Photomicrograph of a urine filtration membrane, 4× objective.
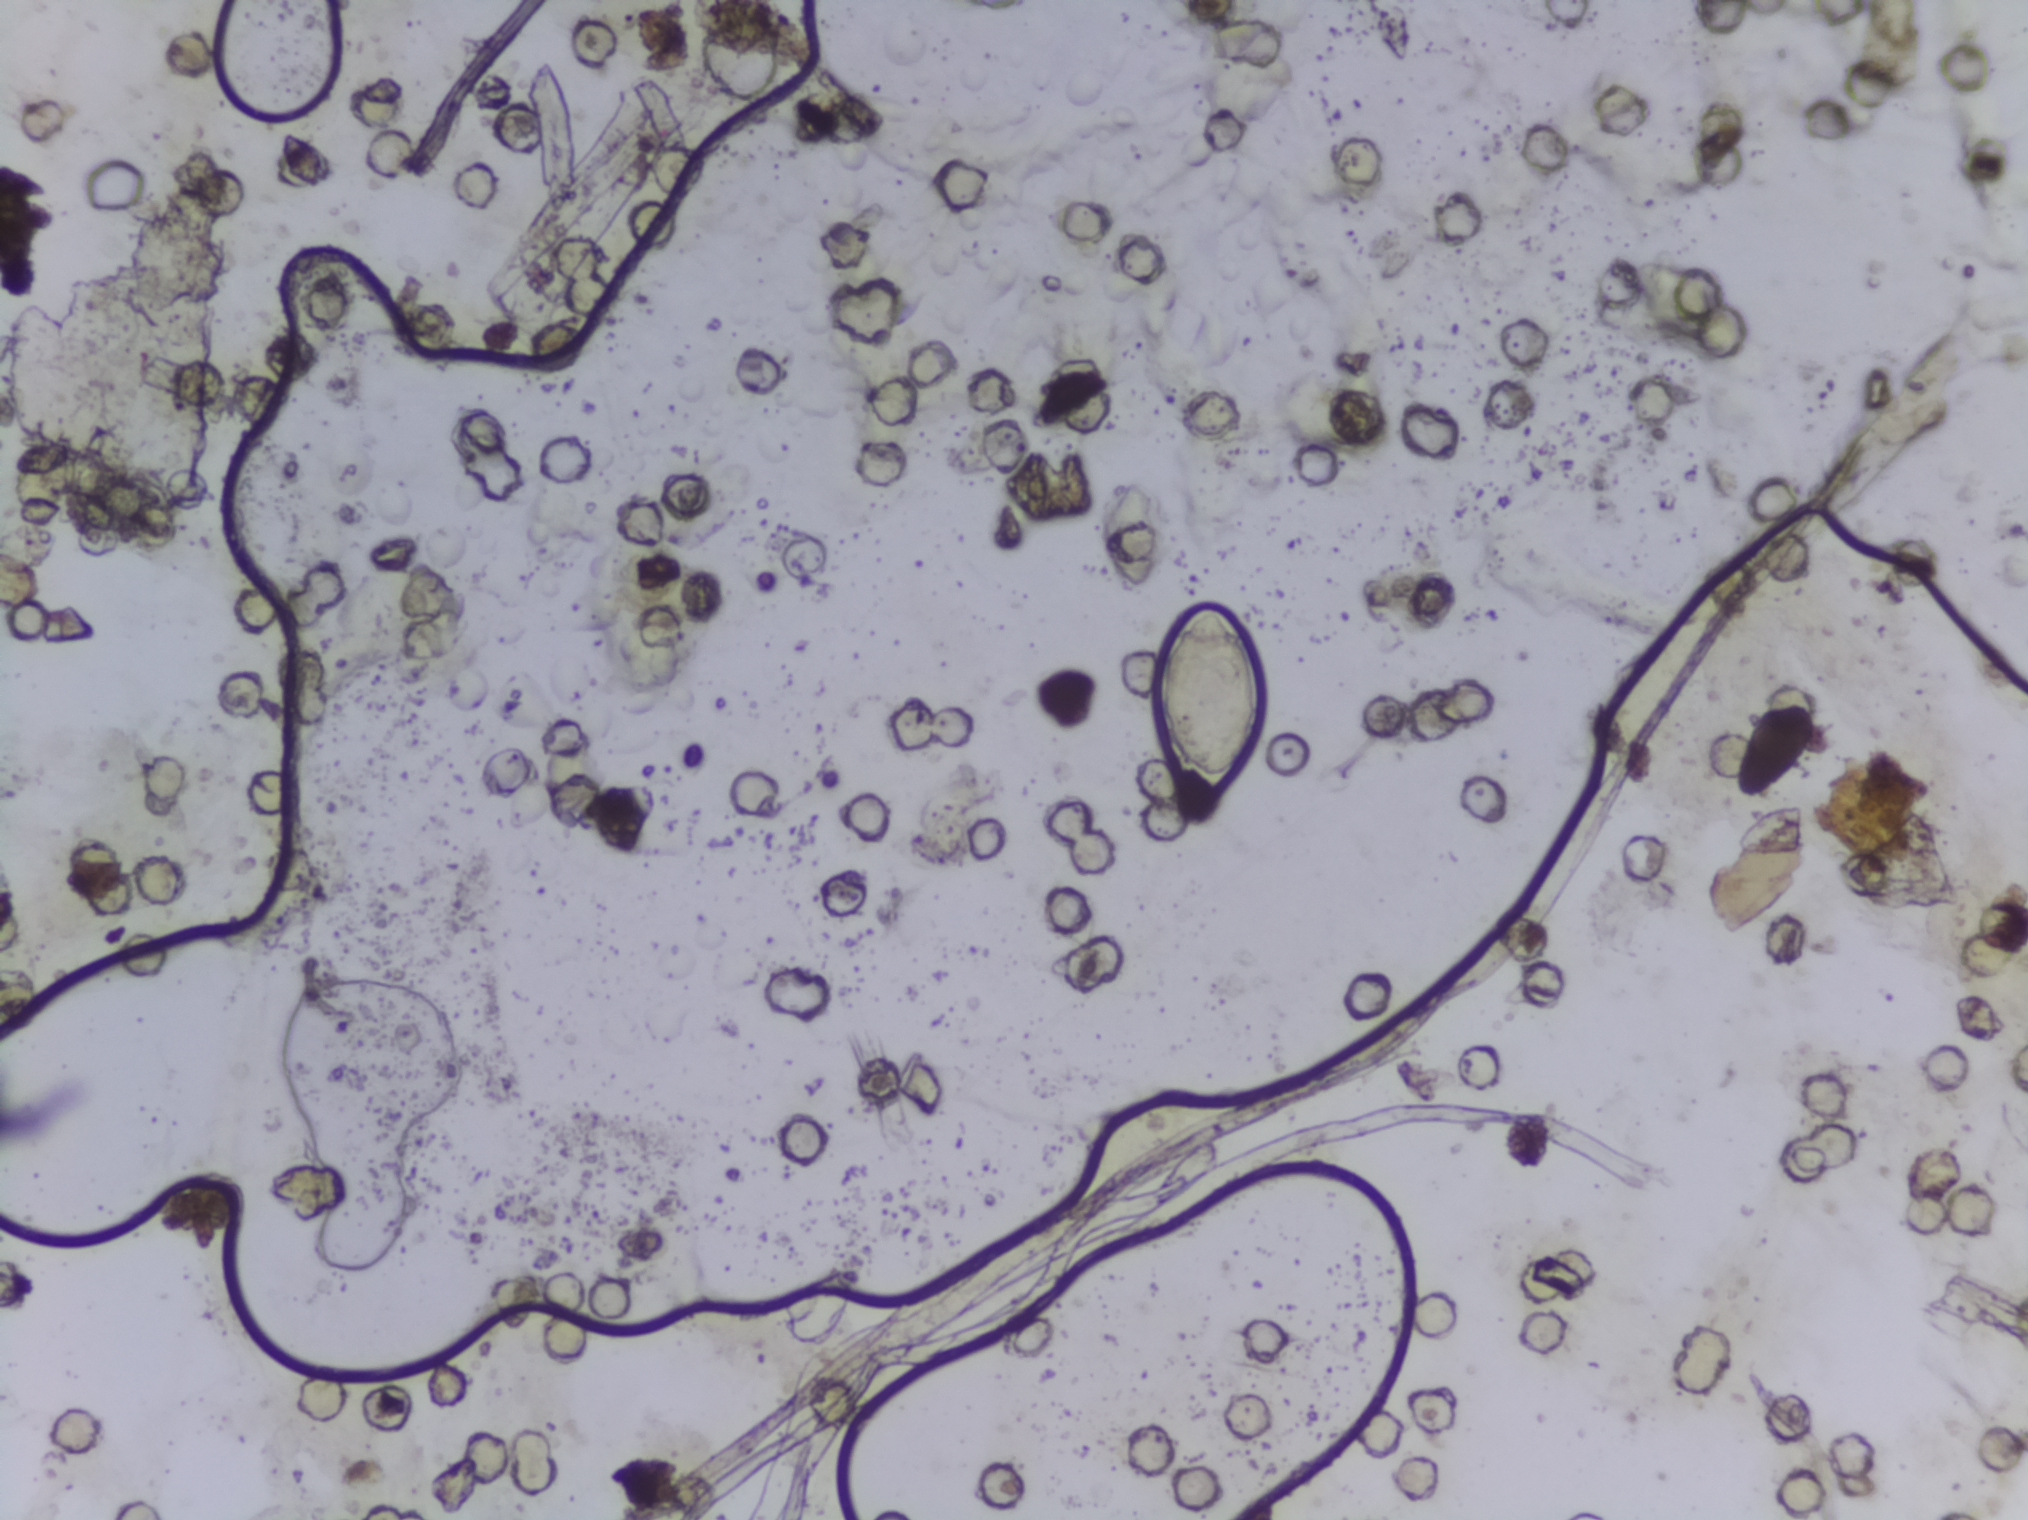
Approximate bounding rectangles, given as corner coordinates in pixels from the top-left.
Findings: one area outlined as Schistosoma eggs. Location: (x1=1160, y1=606, x2=1262, y2=790). Marked pixels, not the box around them: about 0.5% of the image. Eggs that touch can end up inside the same outlined area.